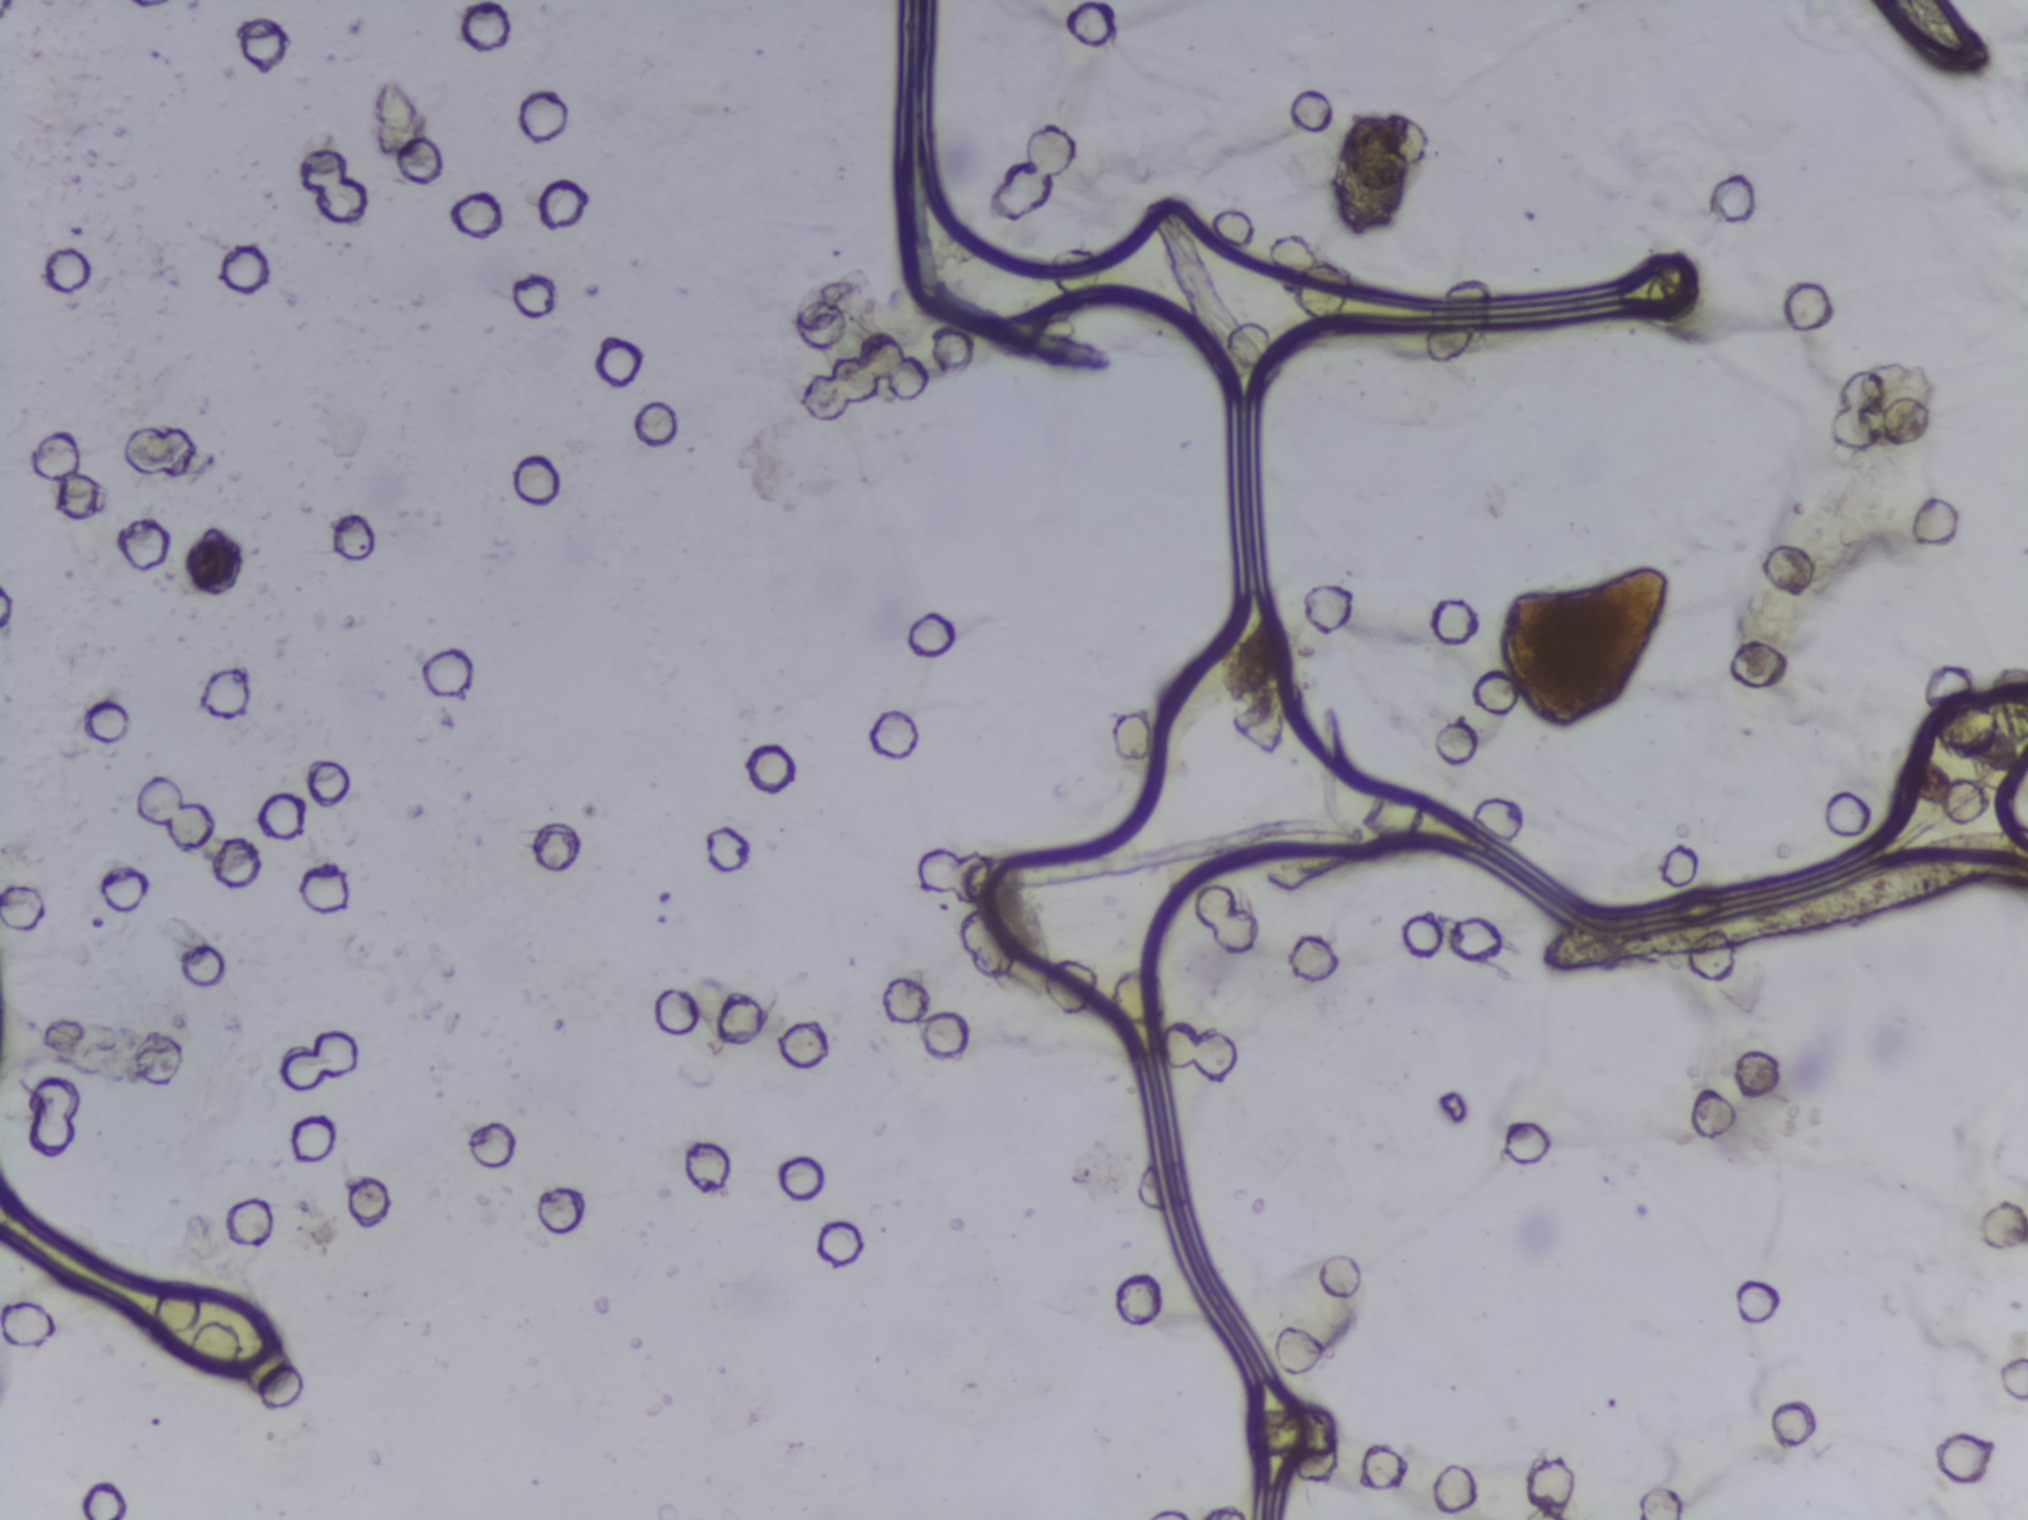
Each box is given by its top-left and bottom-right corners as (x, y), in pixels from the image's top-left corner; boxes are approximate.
Areas outlined as Schistosoma eggs:
1. top-left (154, 1287), bottom-right (293, 1384)
An outlined area can hold more than one egg. A marked egg may occasionally be S. mansoni rather than S. haematobium.
Photomicrograph of a urine filtration membrane, 4× objective.